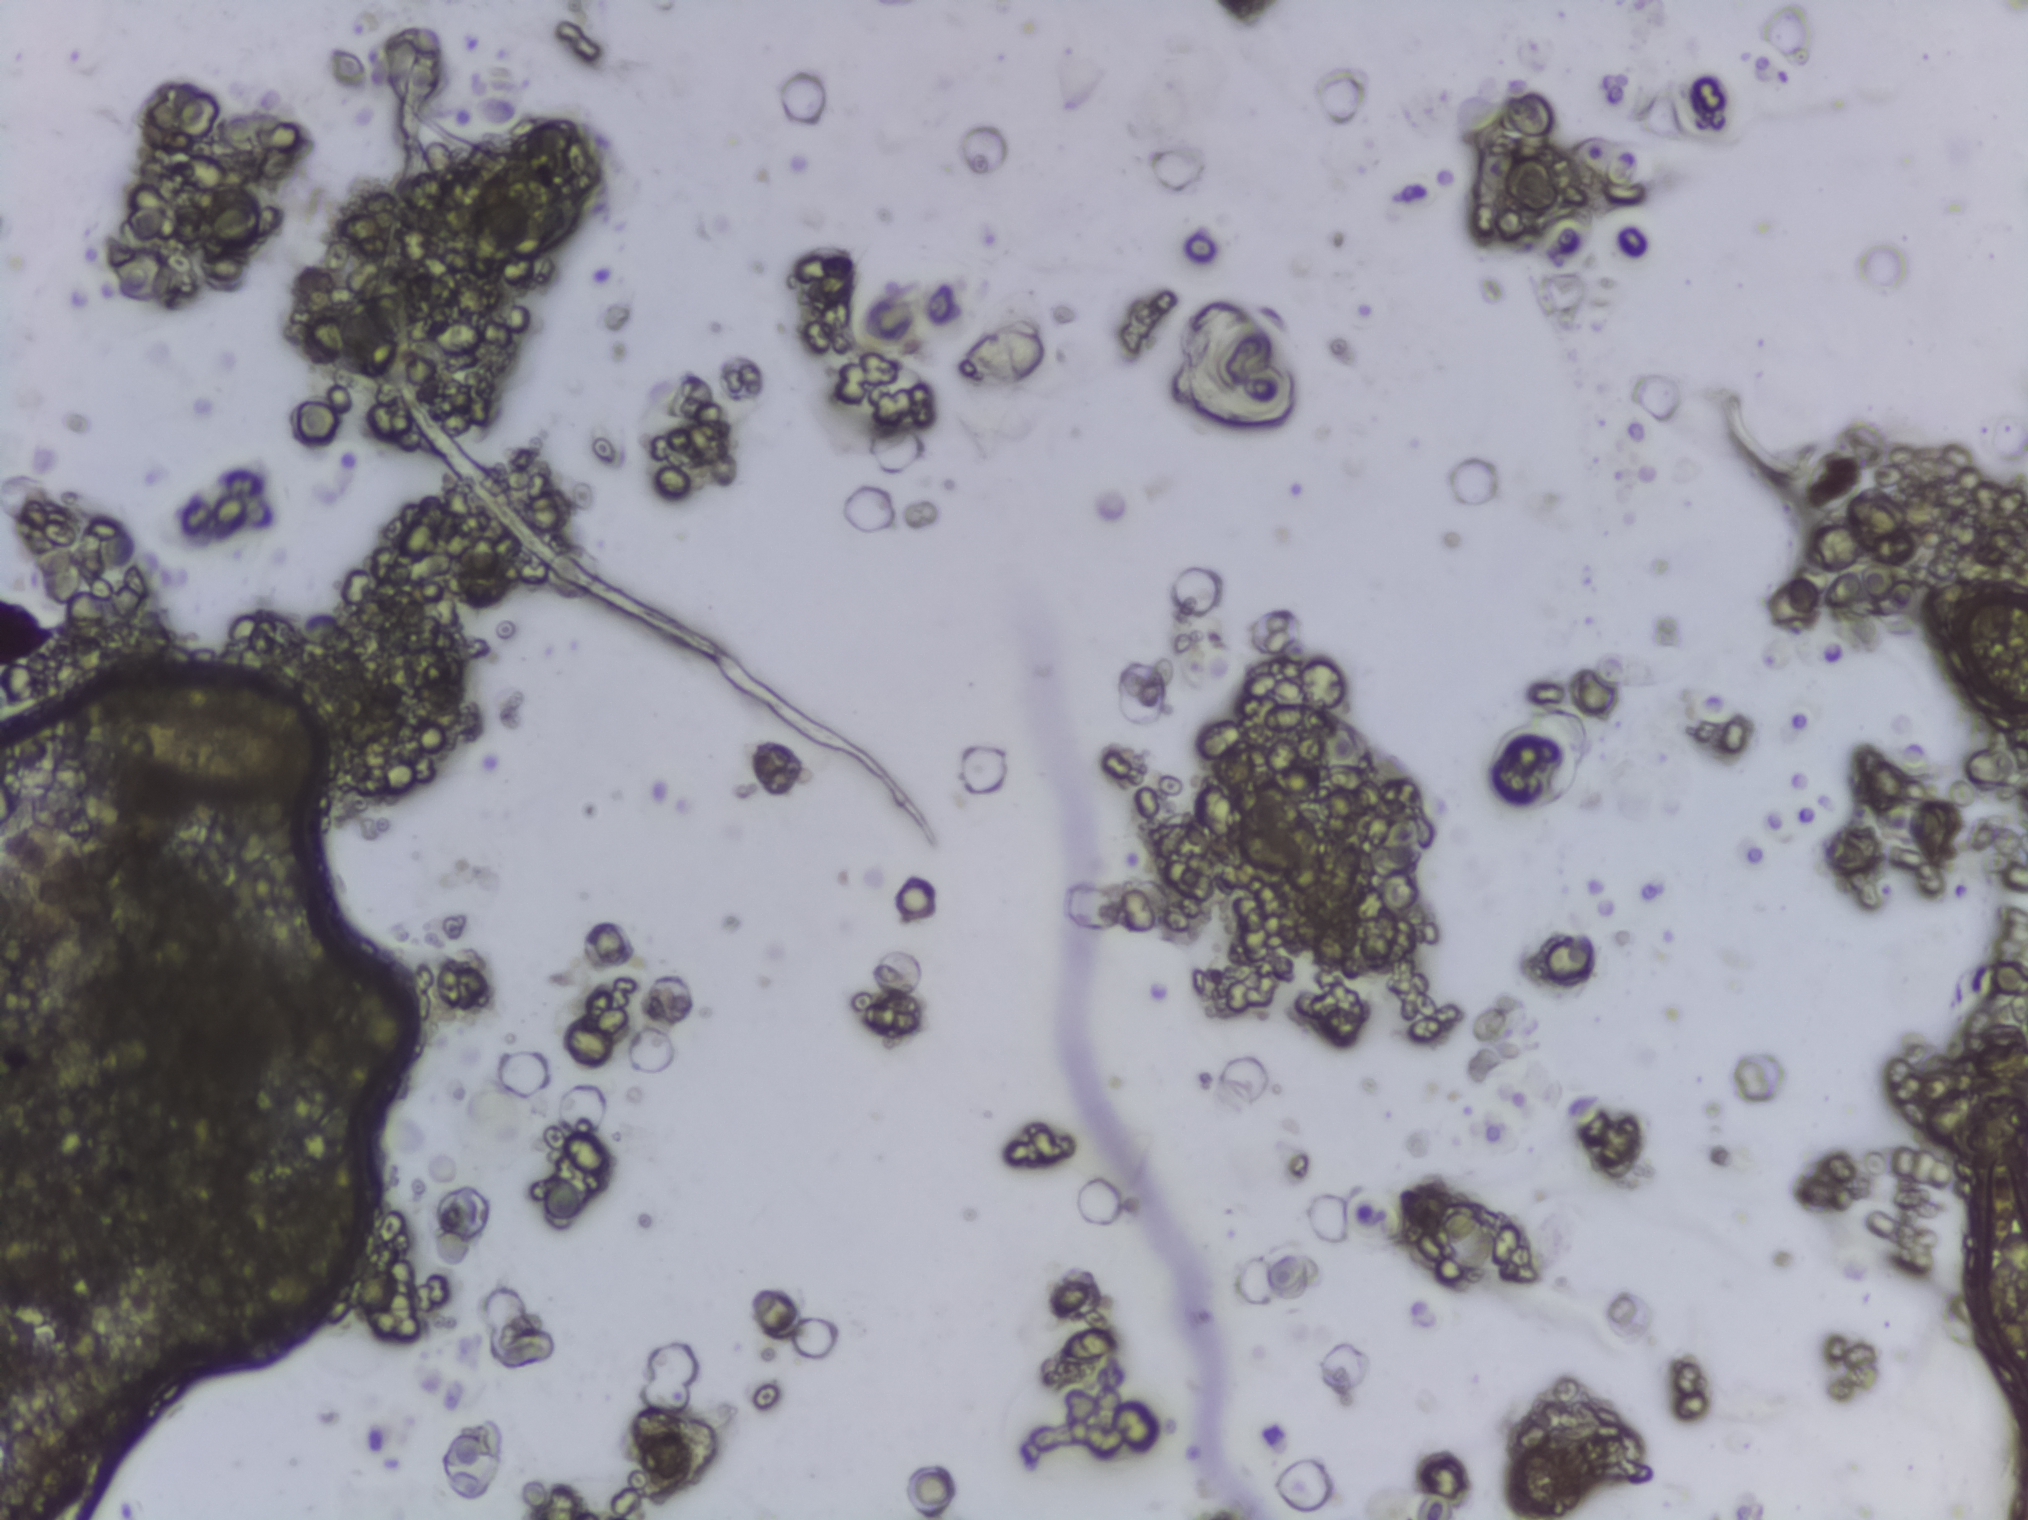
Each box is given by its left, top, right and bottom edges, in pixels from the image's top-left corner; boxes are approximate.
The expert annotation outlines no Schistosoma egg in this image.
Microscope photograph (4× objective) of a membrane that a urine sample was filtered through. The image covers about 1.5 × 1.1 mm of the membrane.